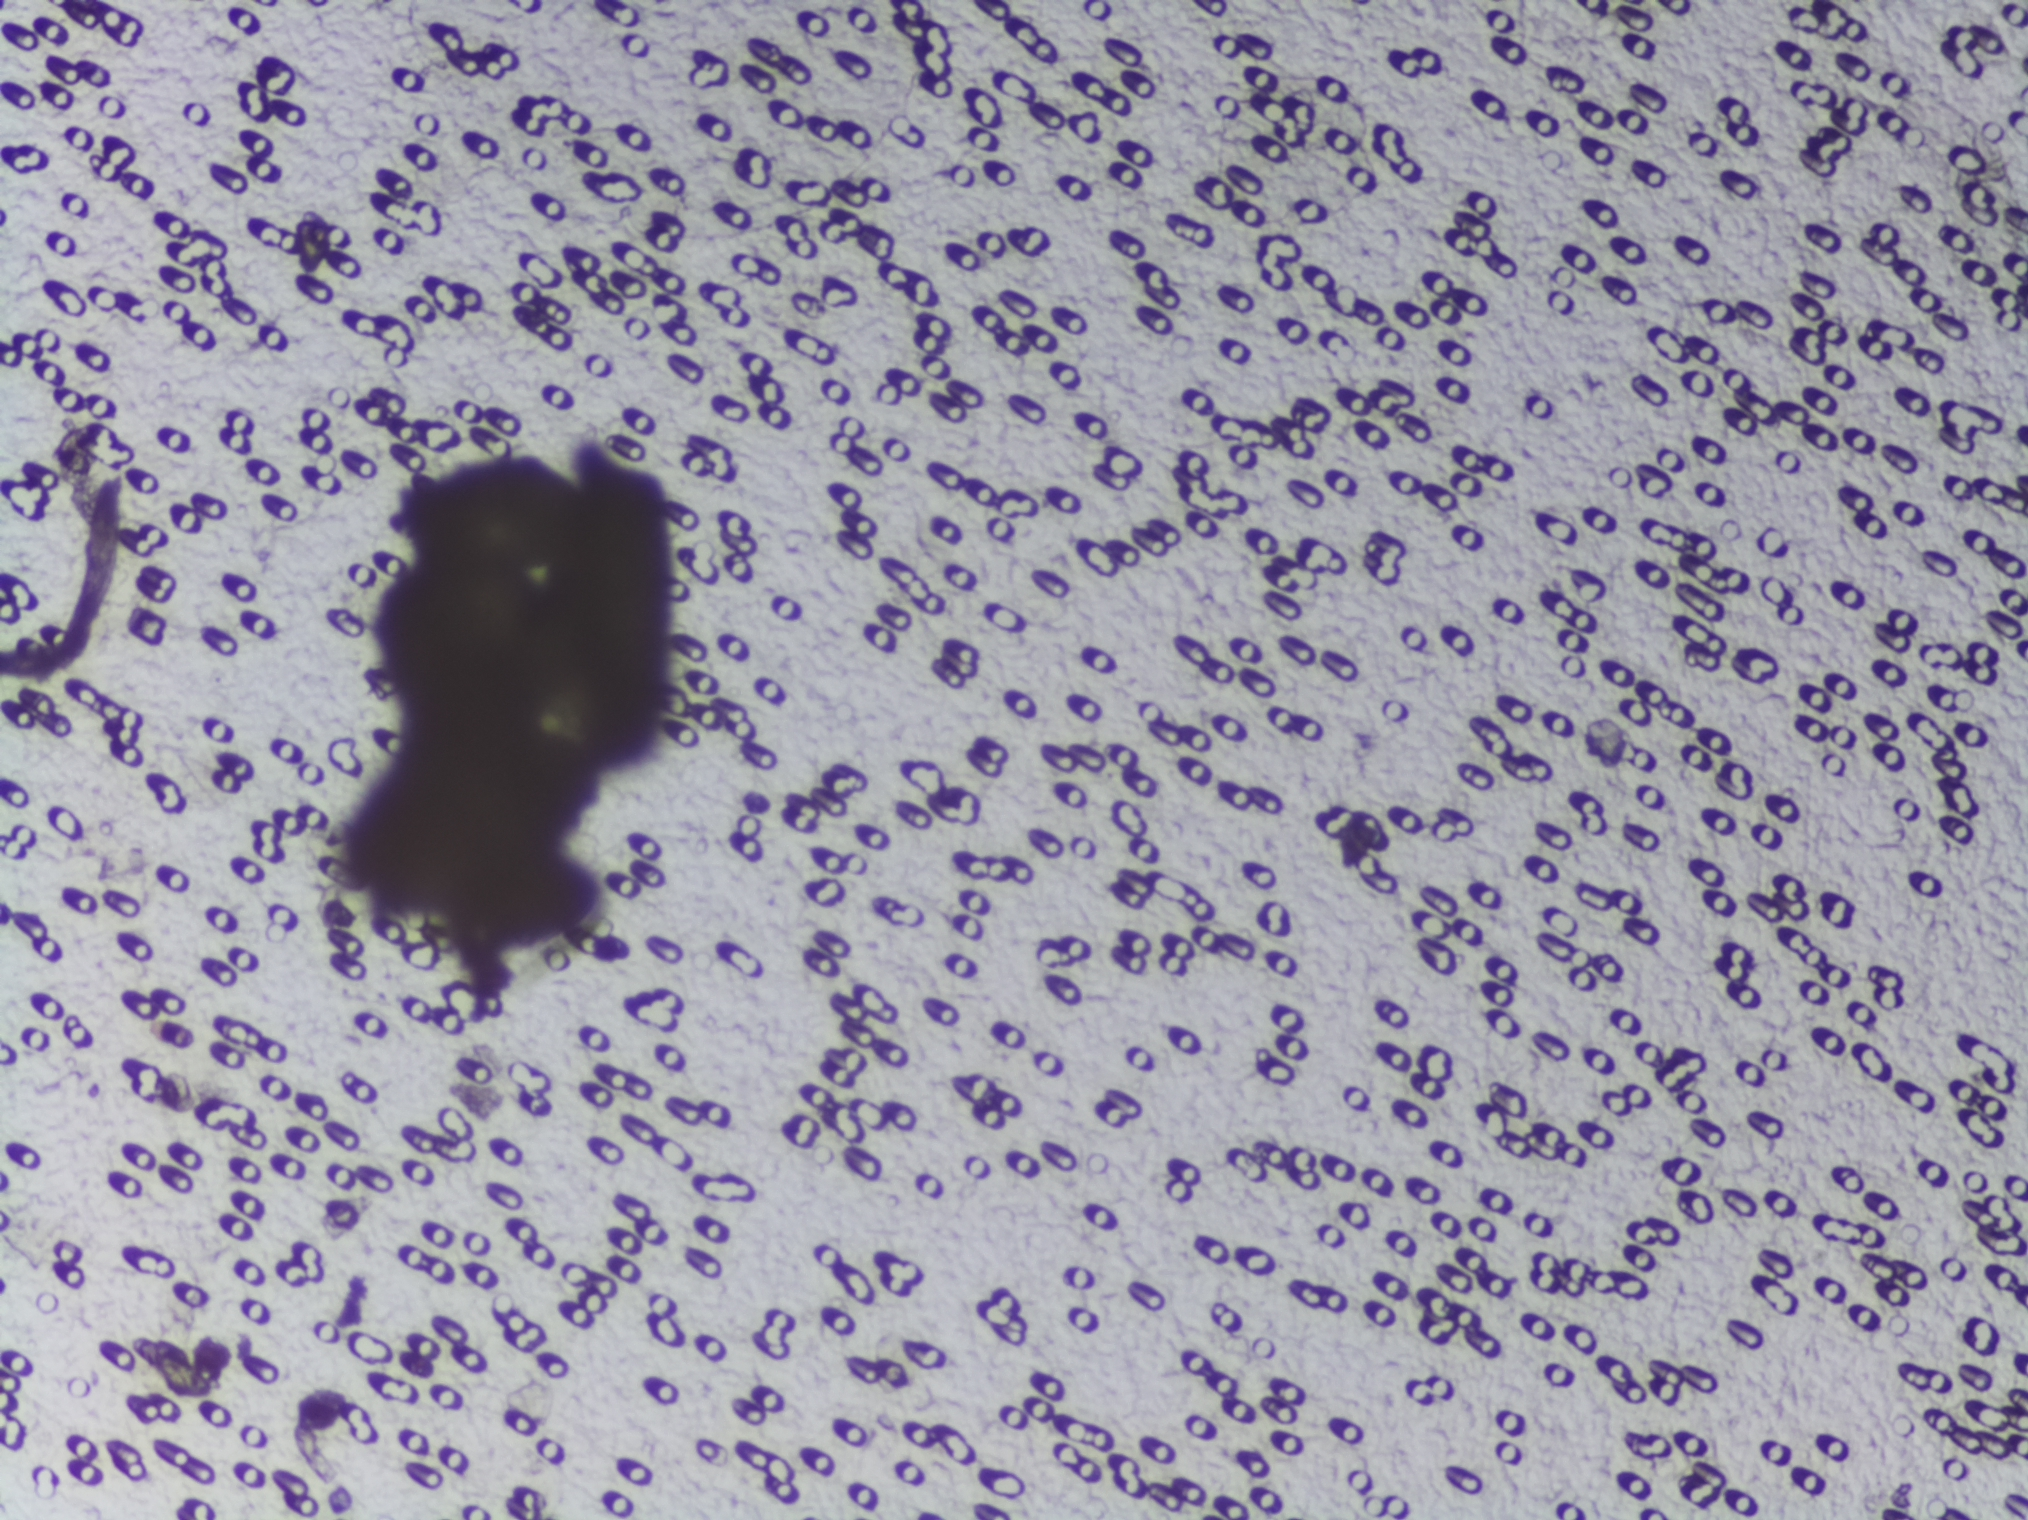
Photomicrograph of a urine filtration membrane, 4× objective. The image covers about 1.5 × 1.1 mm of the membrane.
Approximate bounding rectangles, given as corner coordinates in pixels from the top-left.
No Schistosoma egg is outlined in this image's expert annotation.